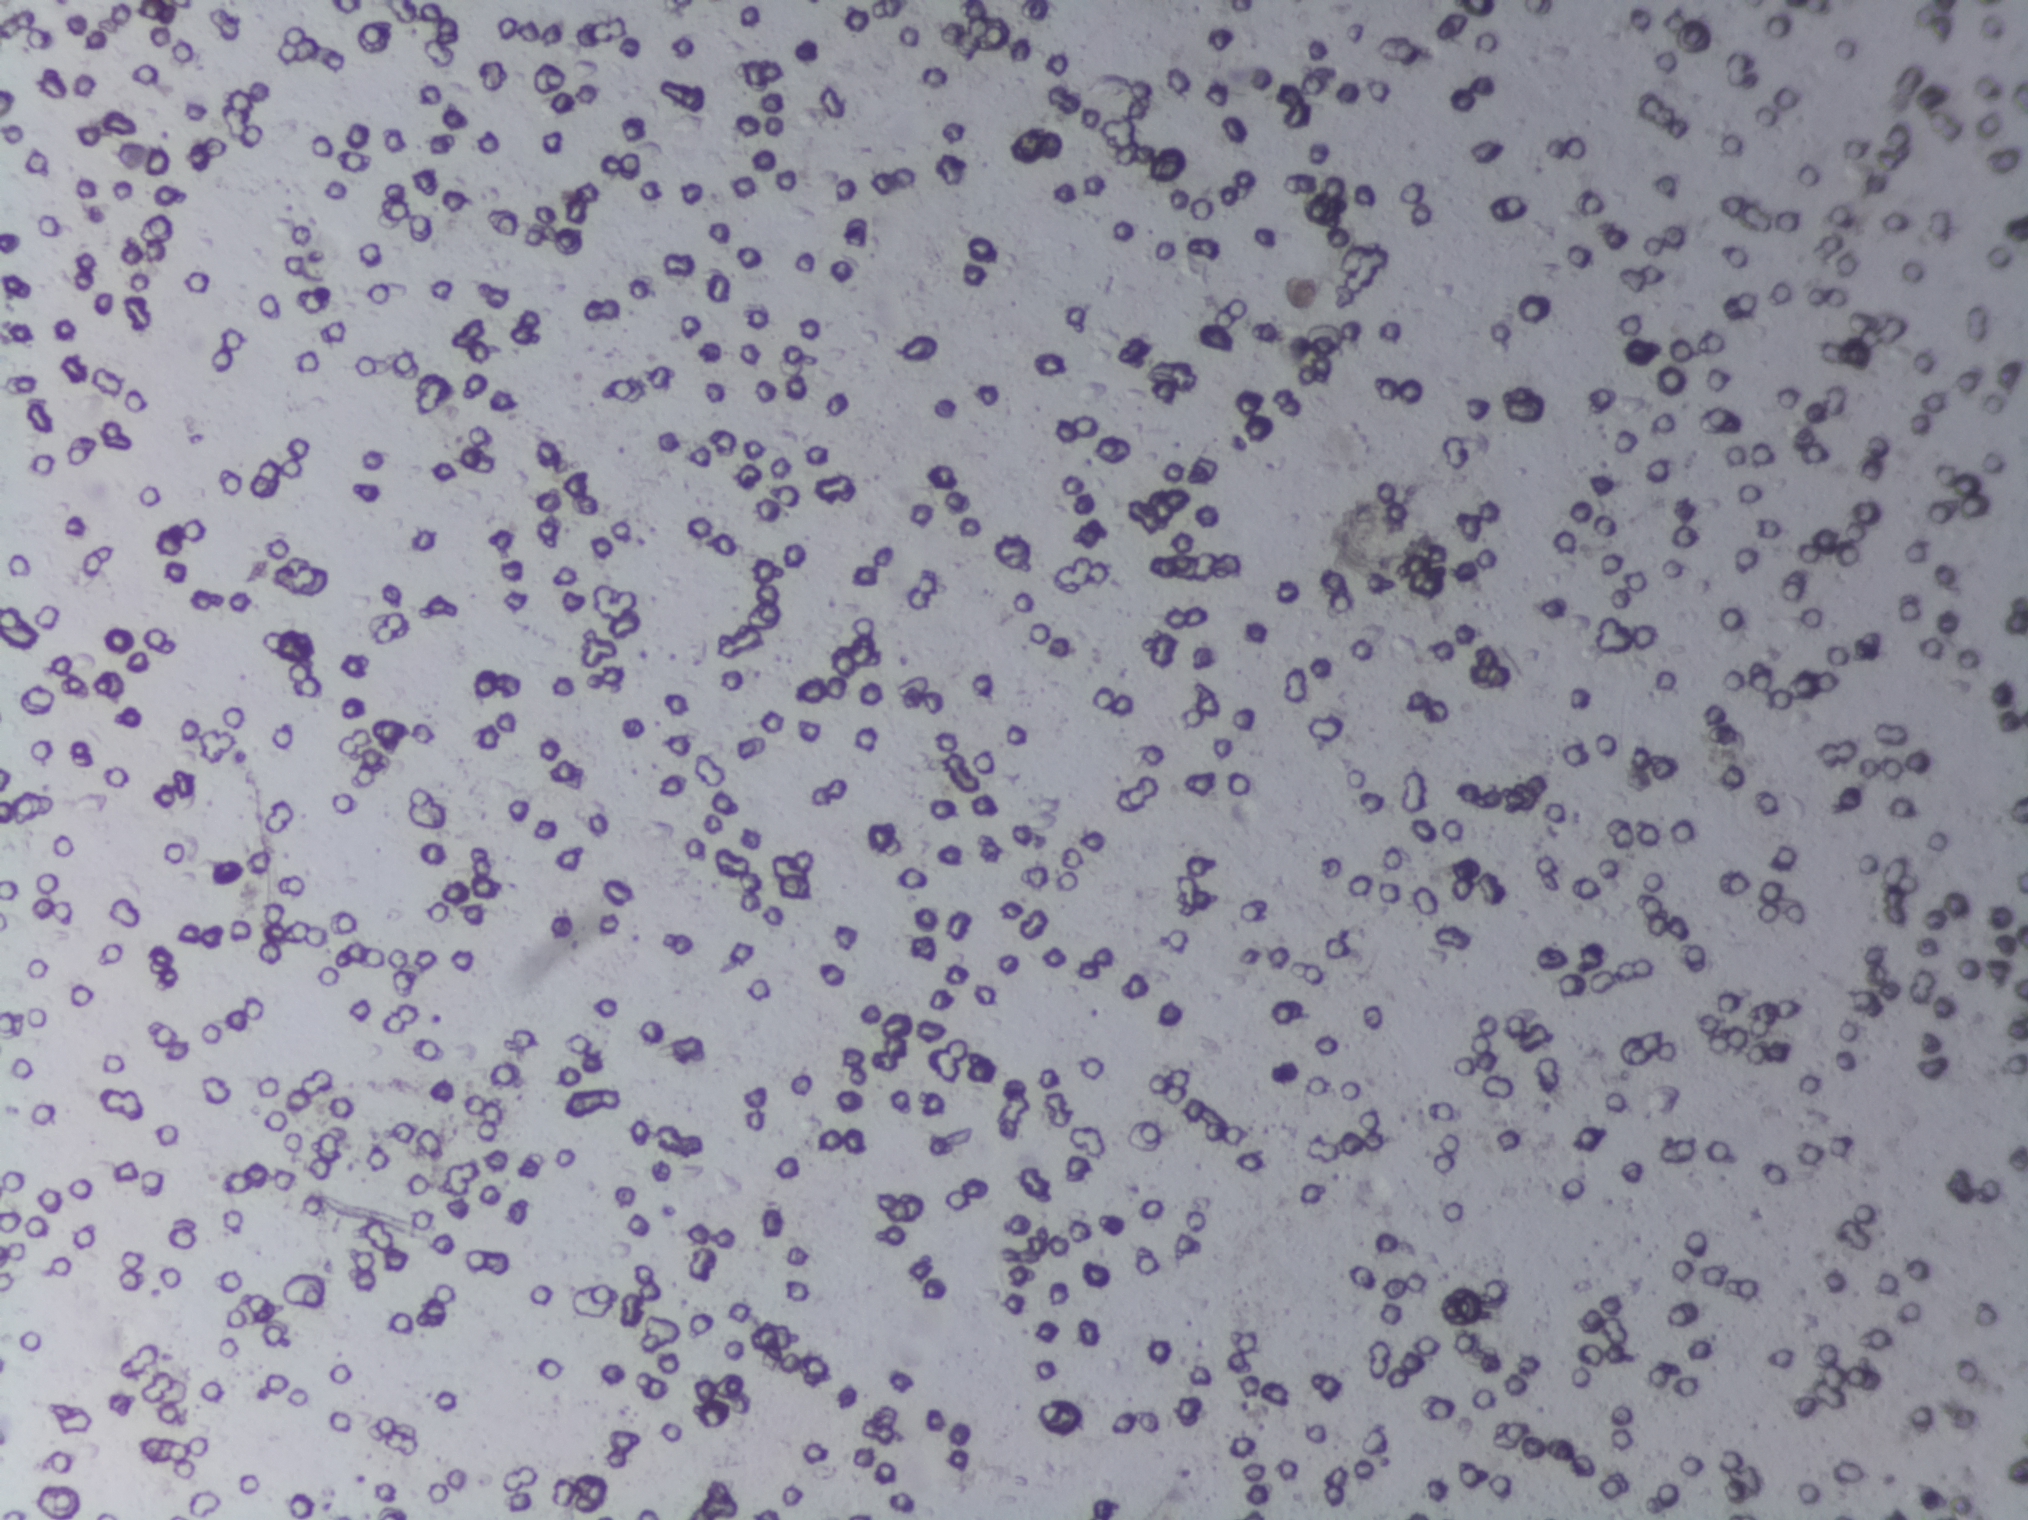
Photograph from an automated digital microscope: urine filter membrane, 4× objective.
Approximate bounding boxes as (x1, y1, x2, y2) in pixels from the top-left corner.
The expert annotation outlines no Schistosoma egg in this image.